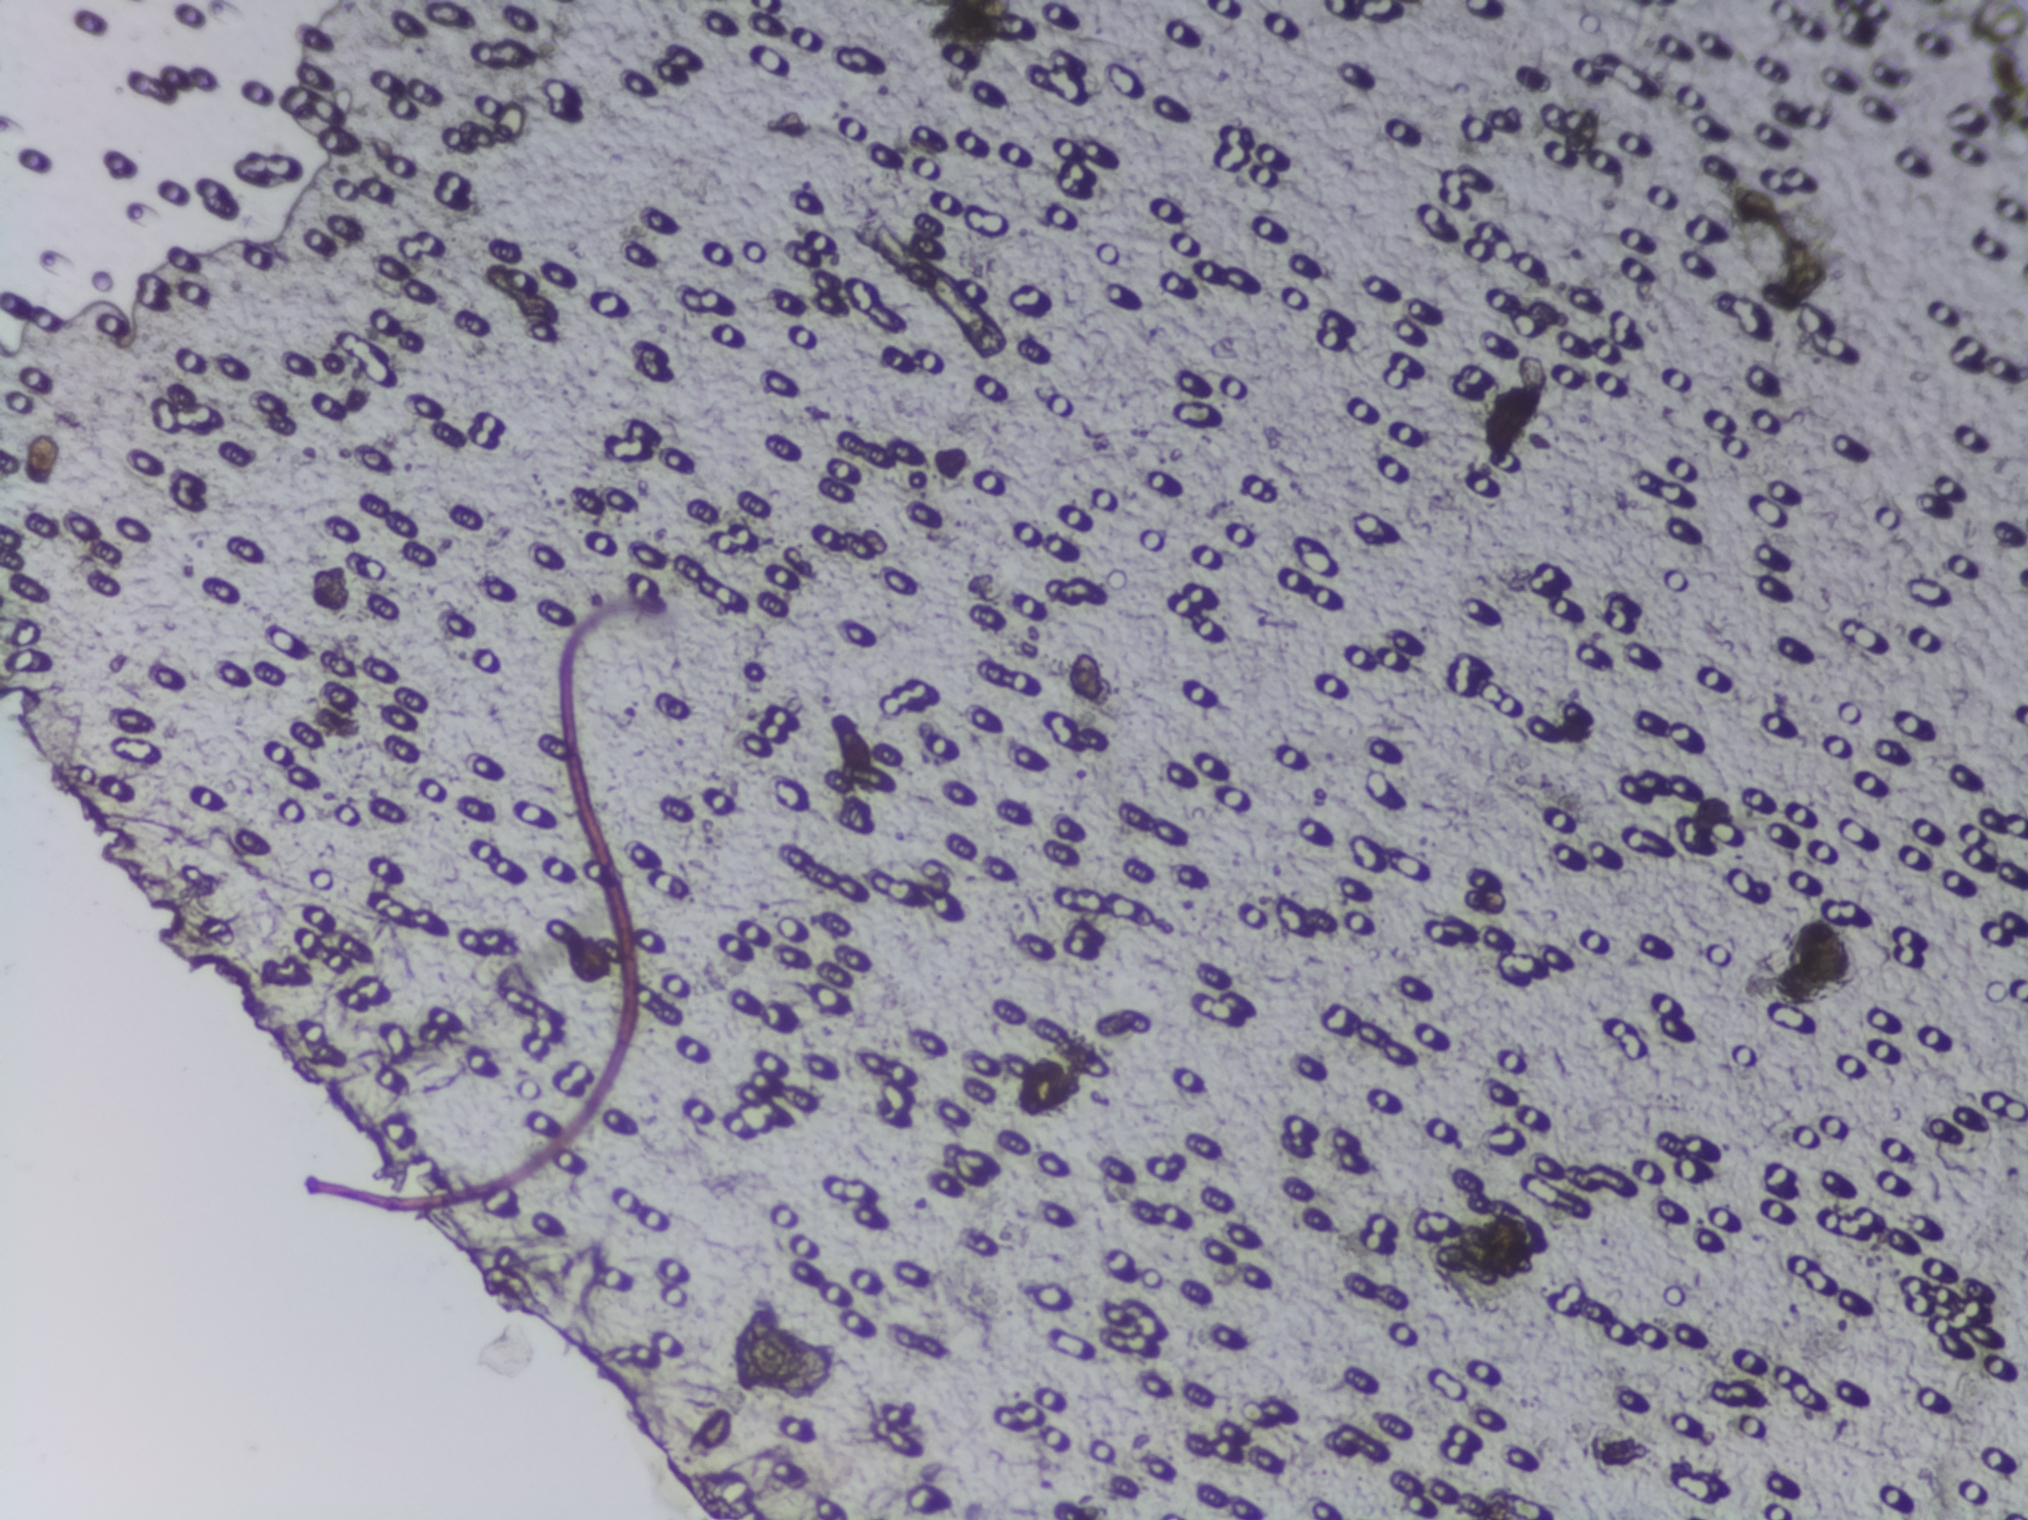
Photomicrograph of a urine filtration membrane, 4× objective.
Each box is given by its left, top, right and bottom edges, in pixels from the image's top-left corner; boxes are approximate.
Schistosoma eggs: none outlined.